Urine filtration membrane under a 4× objective, photographed by an automated digital microscope.
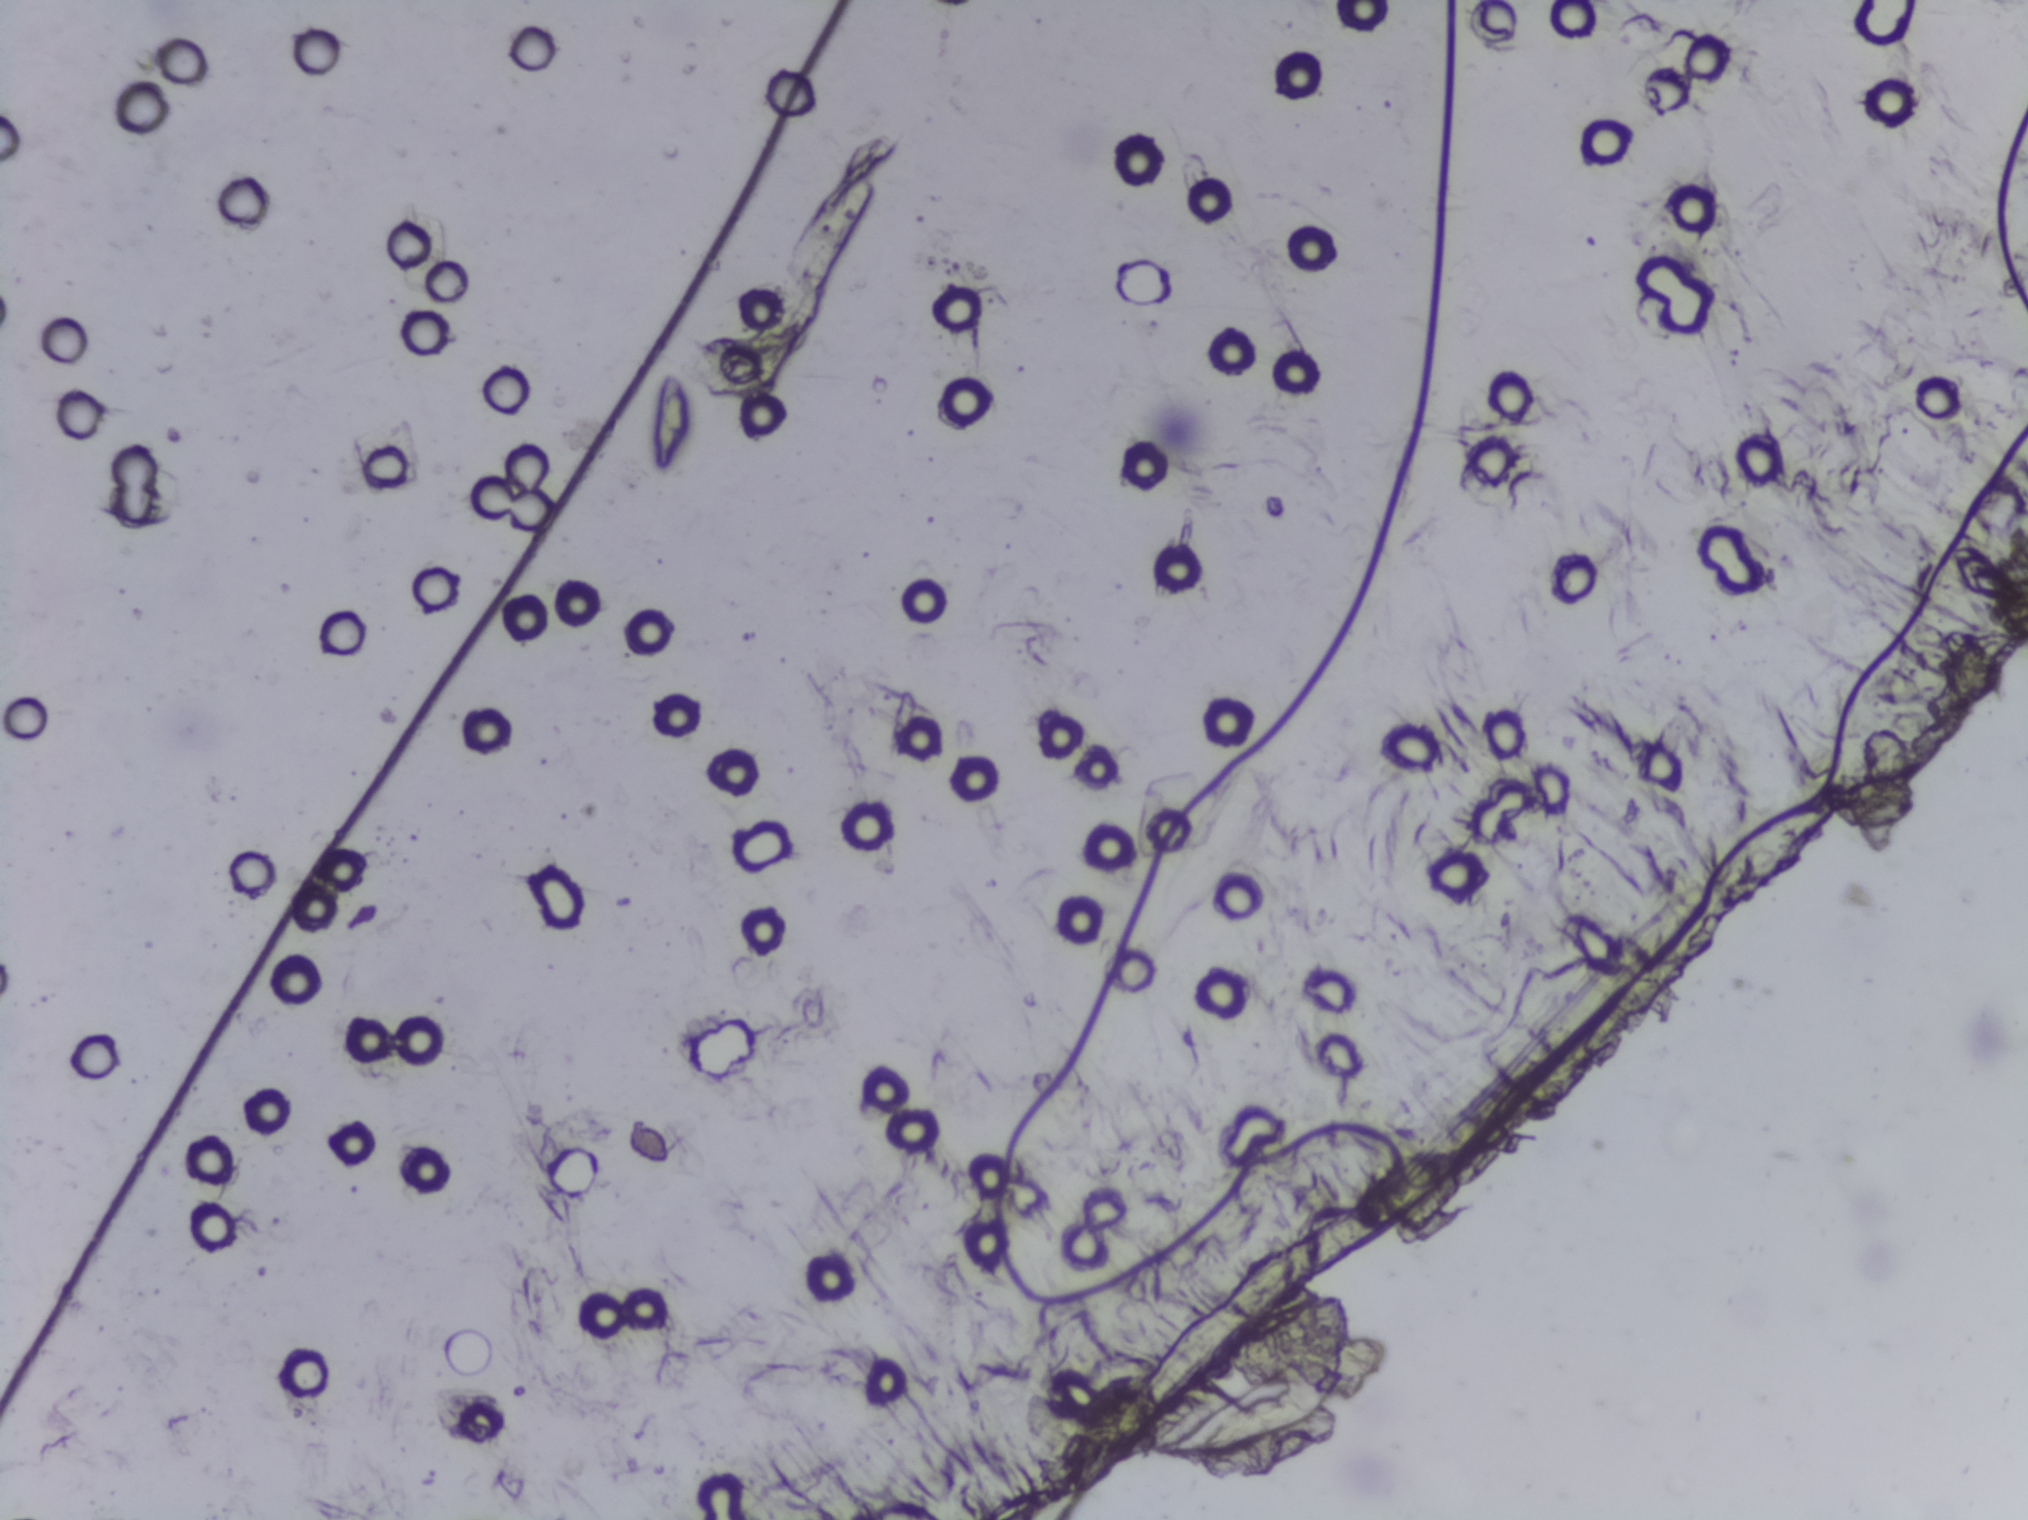
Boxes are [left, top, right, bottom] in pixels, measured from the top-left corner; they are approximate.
No area of this image was outlined as a Schistosoma egg.